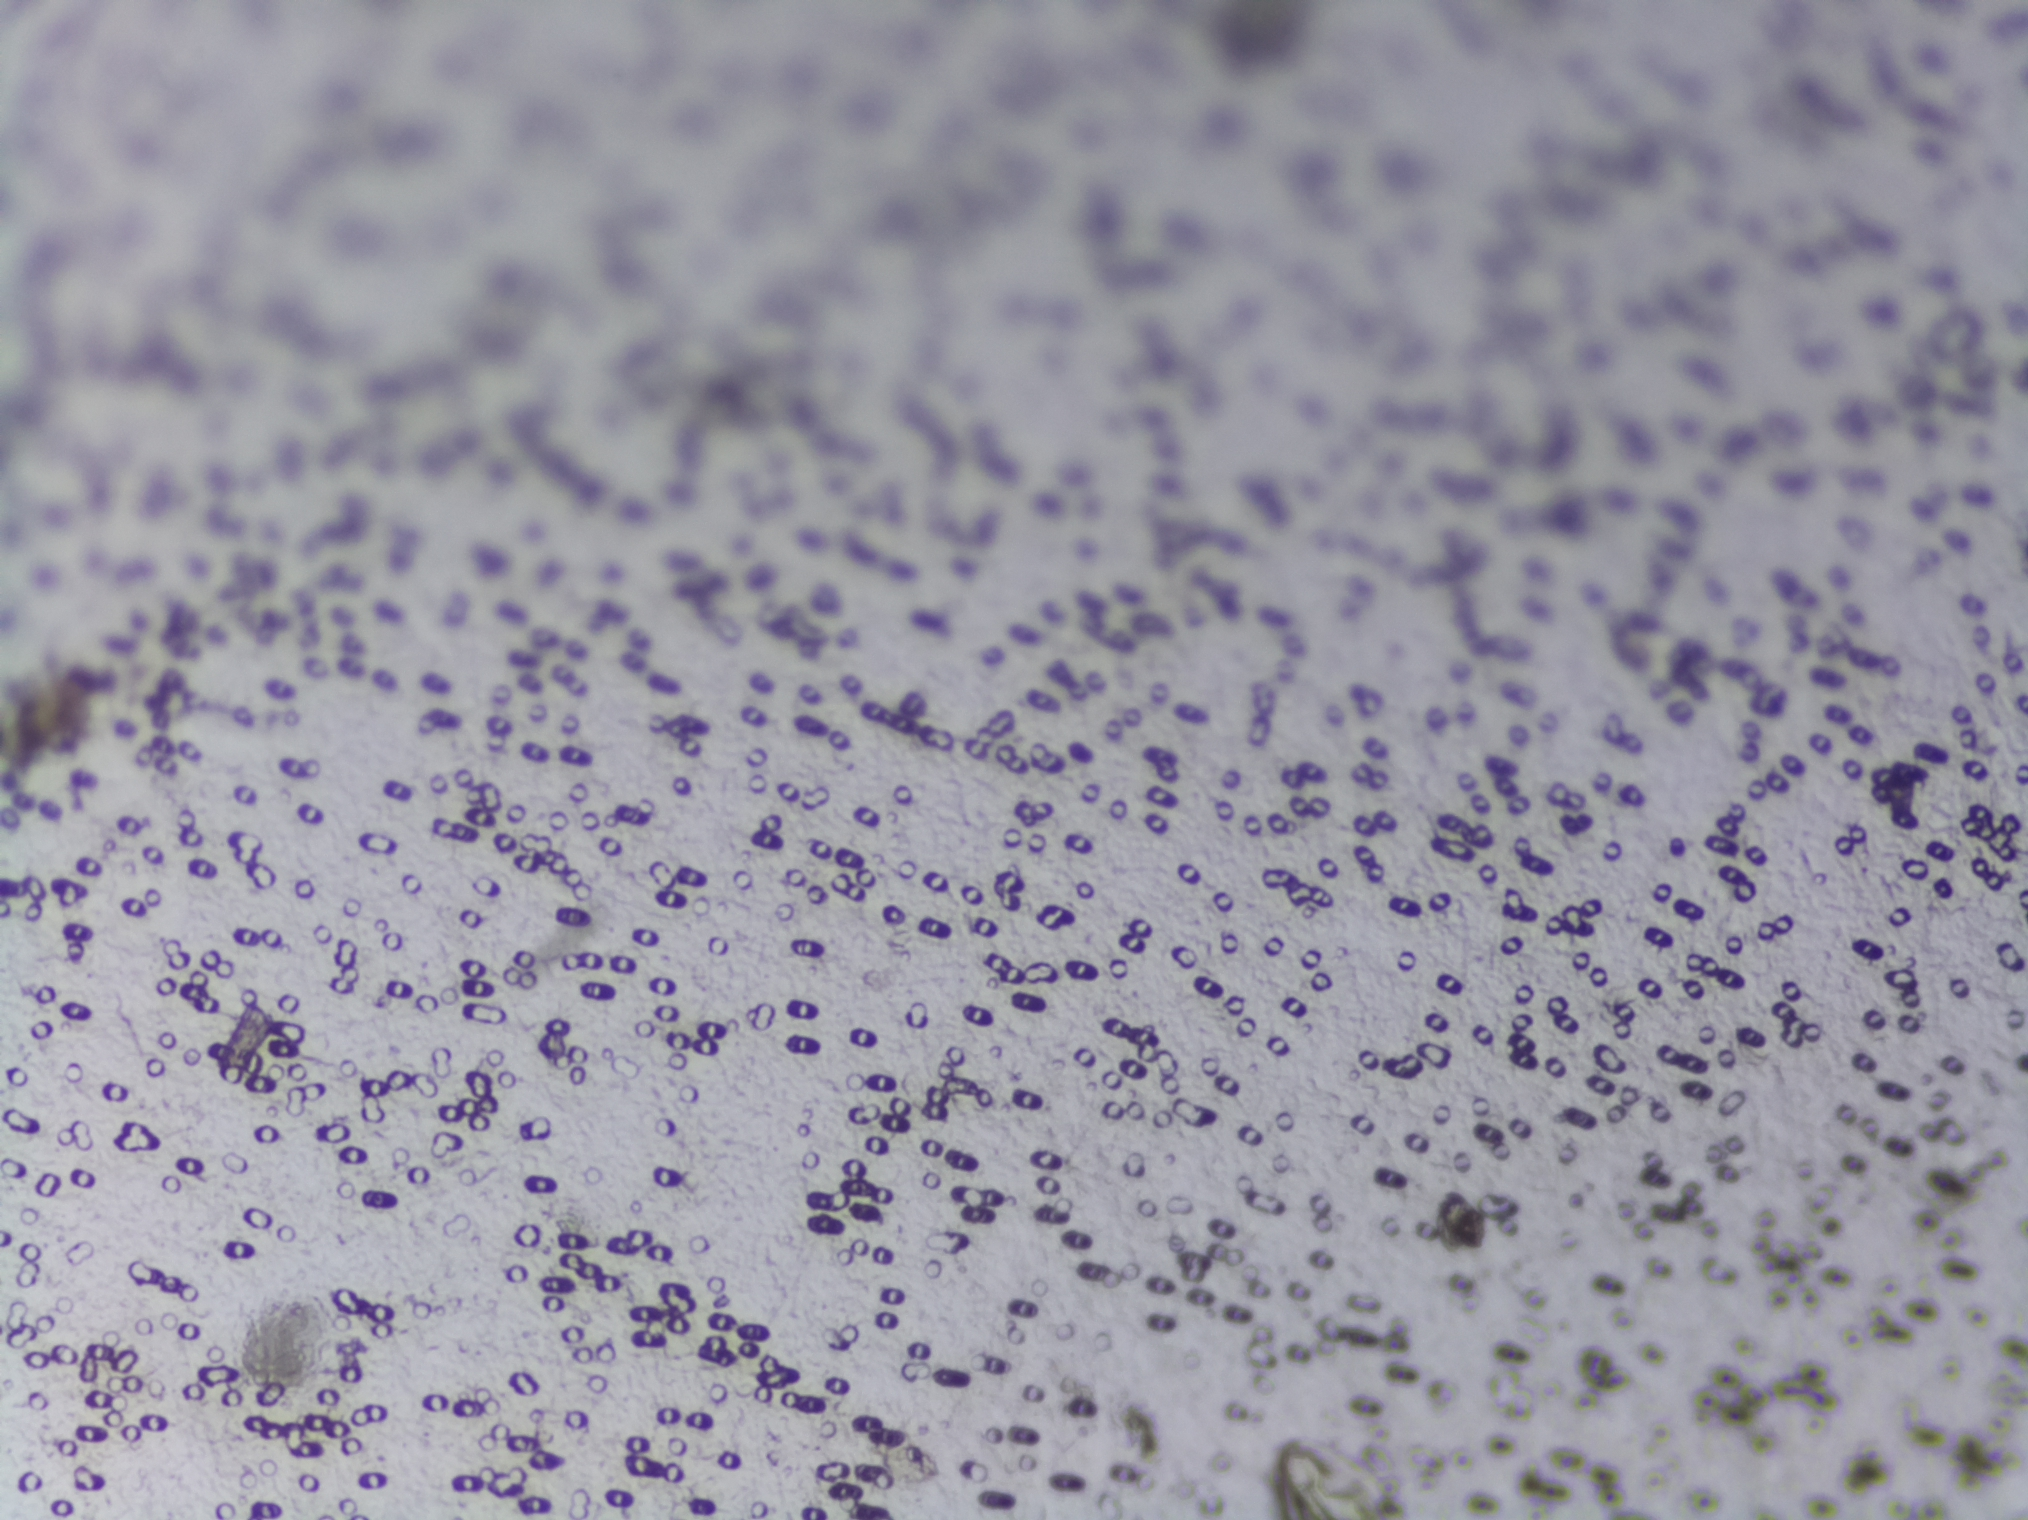
Microscope photograph (4× objective) of a membrane that a urine sample was filtered through.
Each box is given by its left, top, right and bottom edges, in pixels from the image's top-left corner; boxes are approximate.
One area of this image is outlined as Schistosoma eggs: (left=1273, top=1430, right=1406, bottom=1519) (reaching the bottom edge of the frame). Eggs that touch can end up inside the same outlined area. Any one outlined egg may, rarely, be S. mansoni rather than S. haematobium.